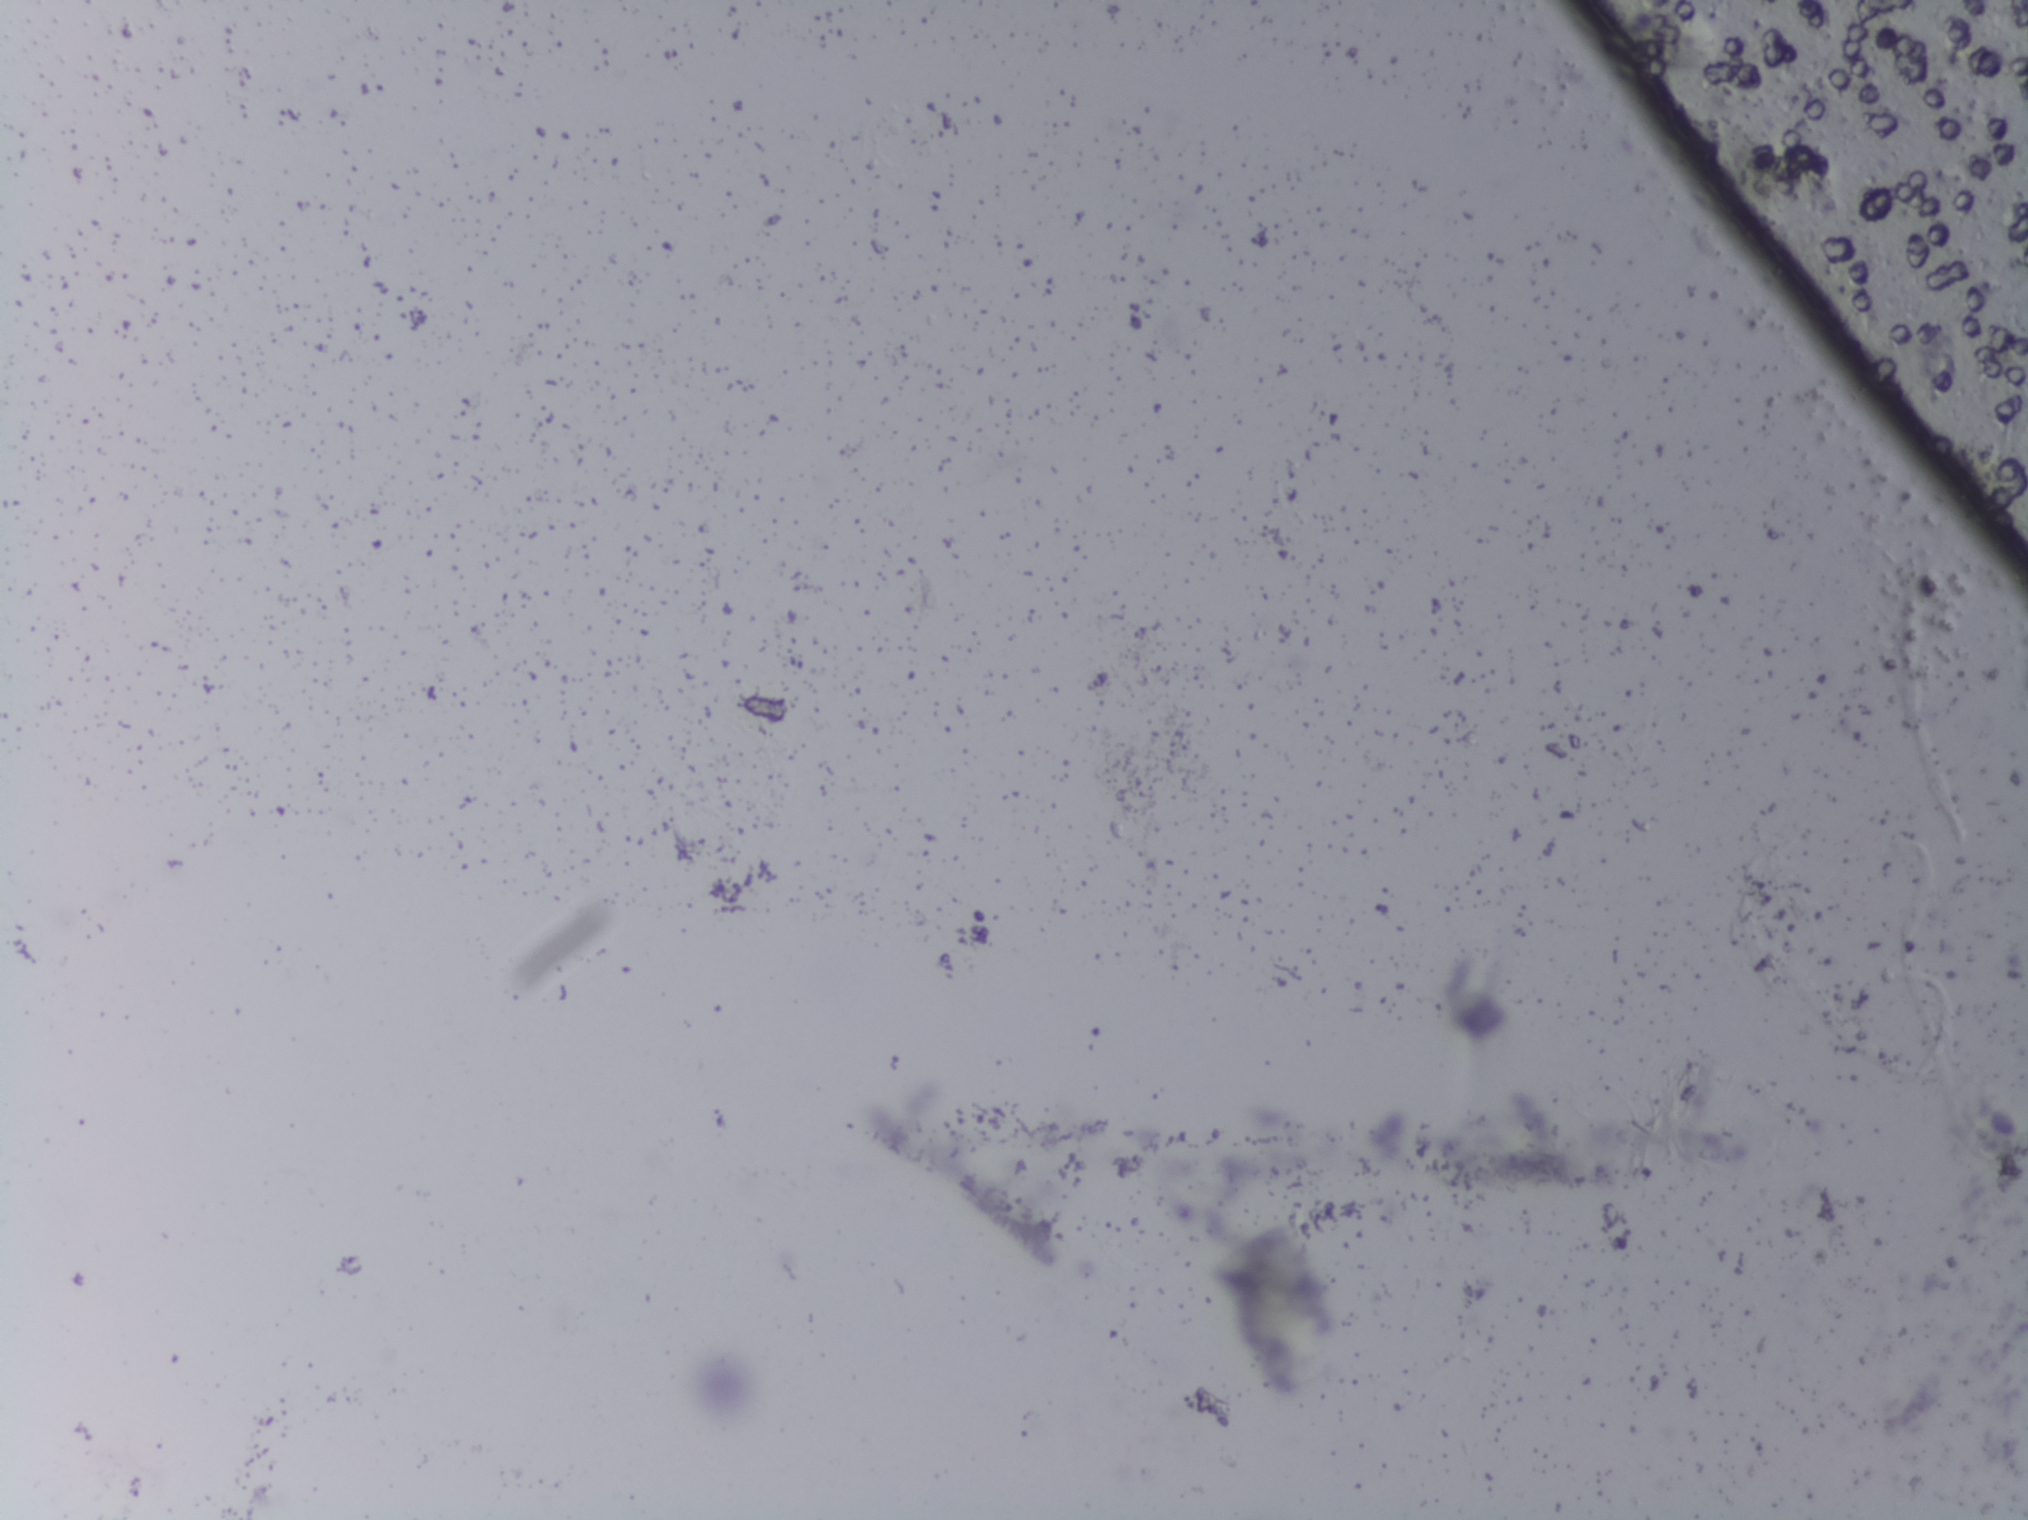
Urine filtration membrane under a 4× objective, photographed by an automated digital microscope. The field of view is about 1.5 mm × 1.1 mm.
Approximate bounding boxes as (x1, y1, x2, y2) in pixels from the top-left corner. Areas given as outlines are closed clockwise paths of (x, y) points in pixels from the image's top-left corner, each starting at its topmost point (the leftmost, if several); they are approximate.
No area of this image was outlined as a Schistosoma egg.